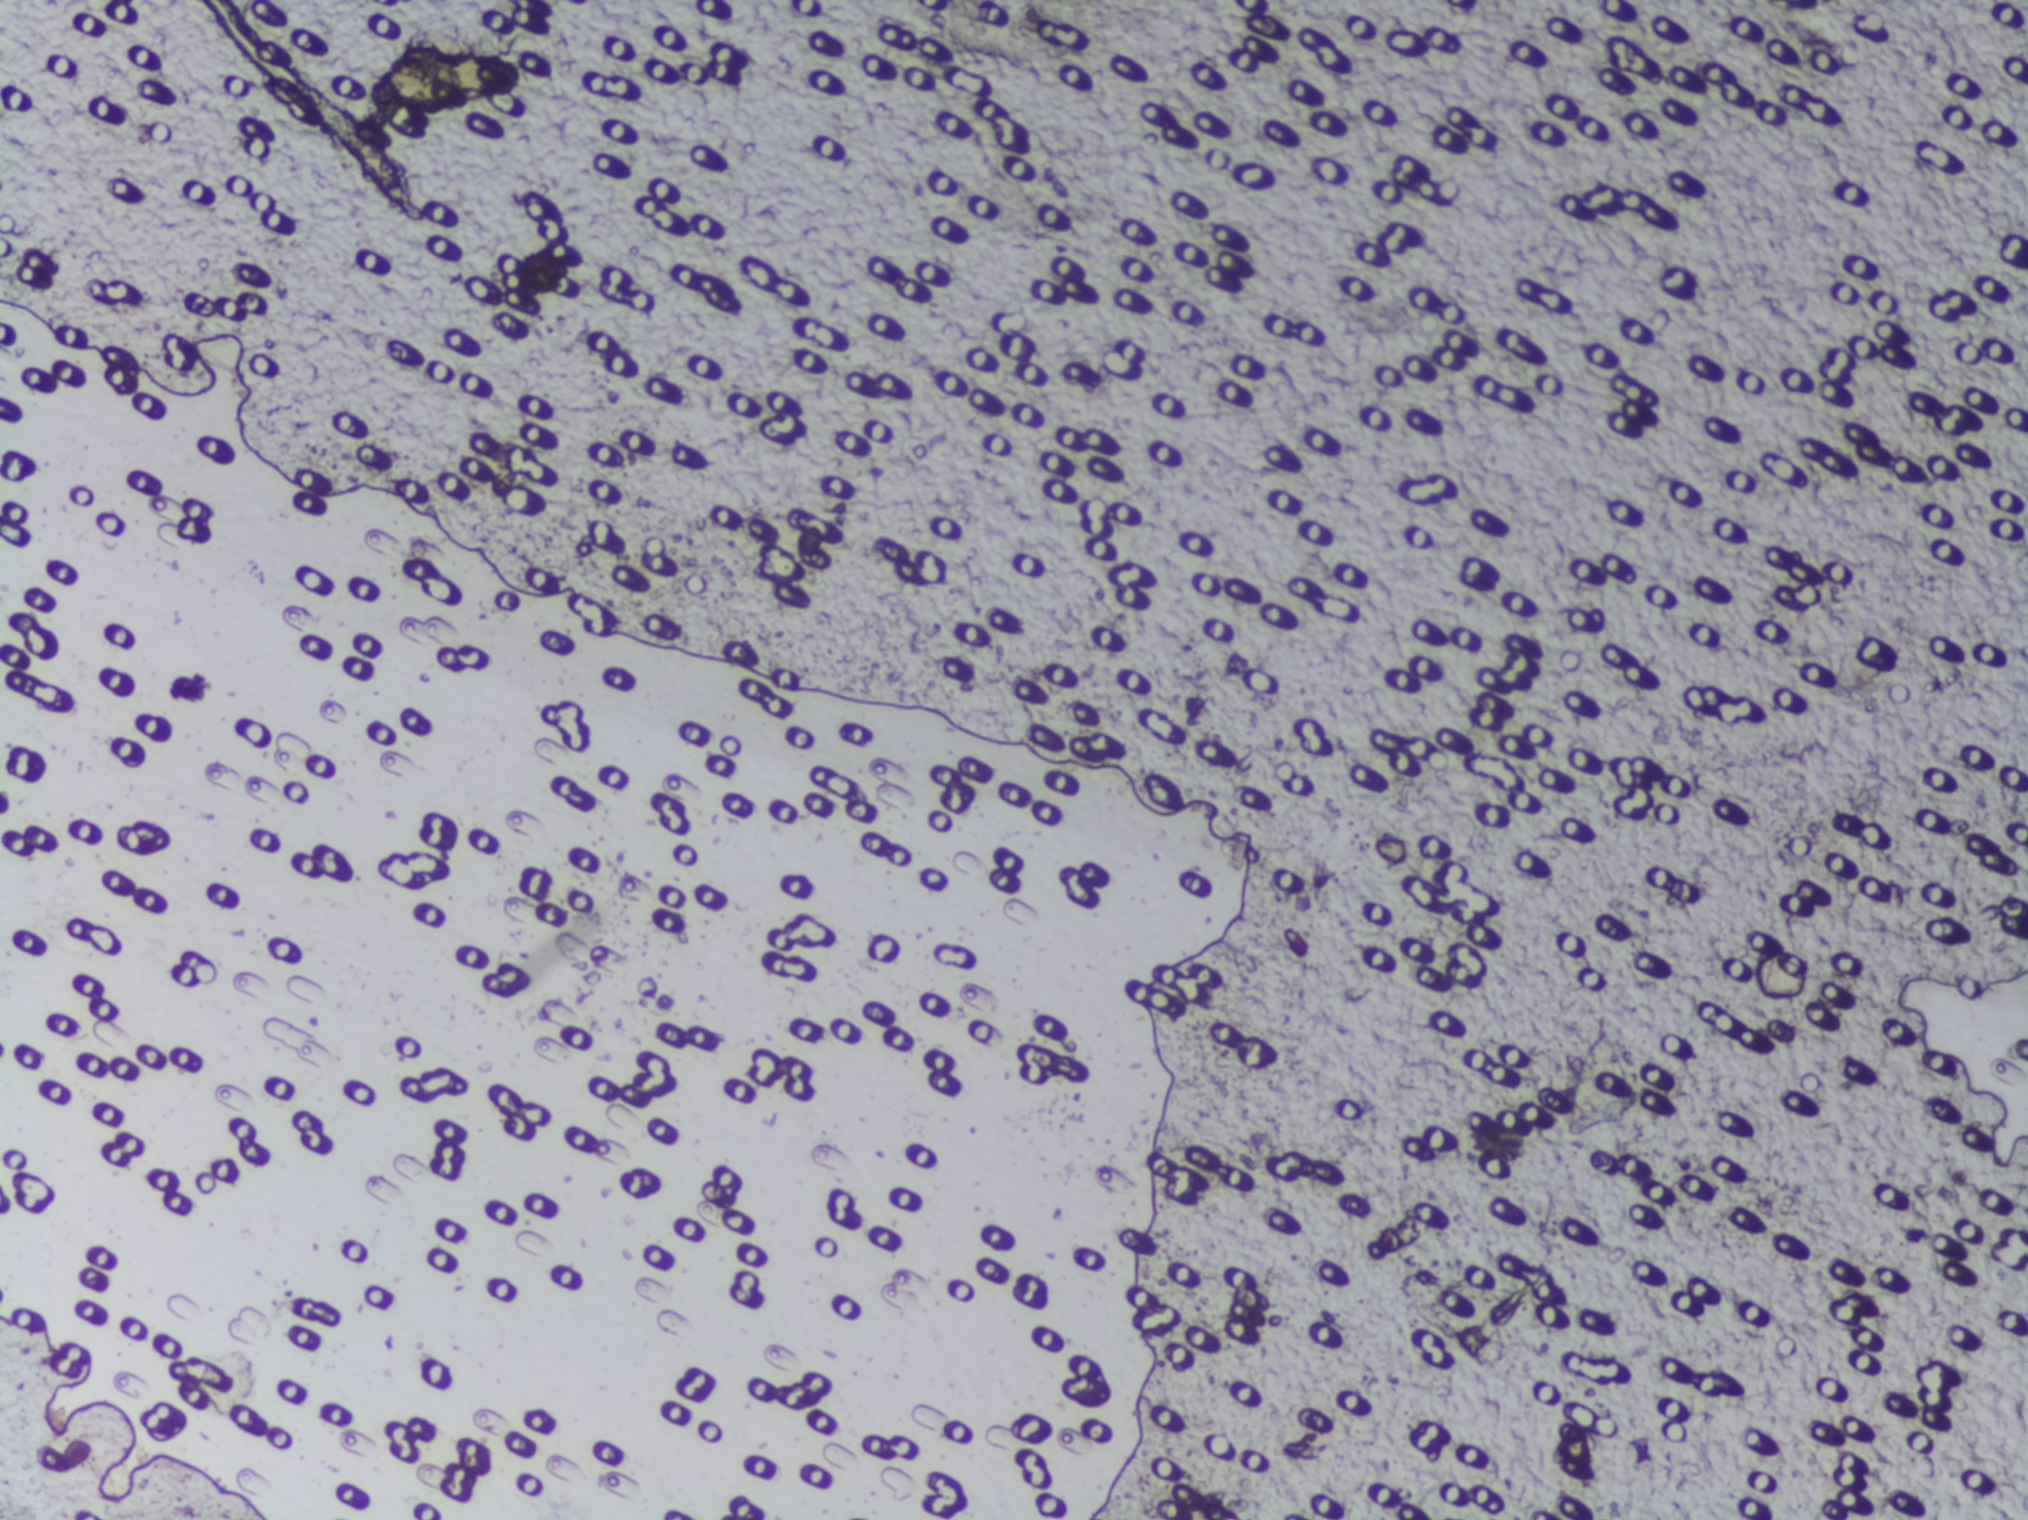
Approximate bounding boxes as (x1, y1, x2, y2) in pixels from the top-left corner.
The expert annotation outlines no Schistosoma egg in this image.
Photomicrograph of a urine filtration membrane, 4× objective.